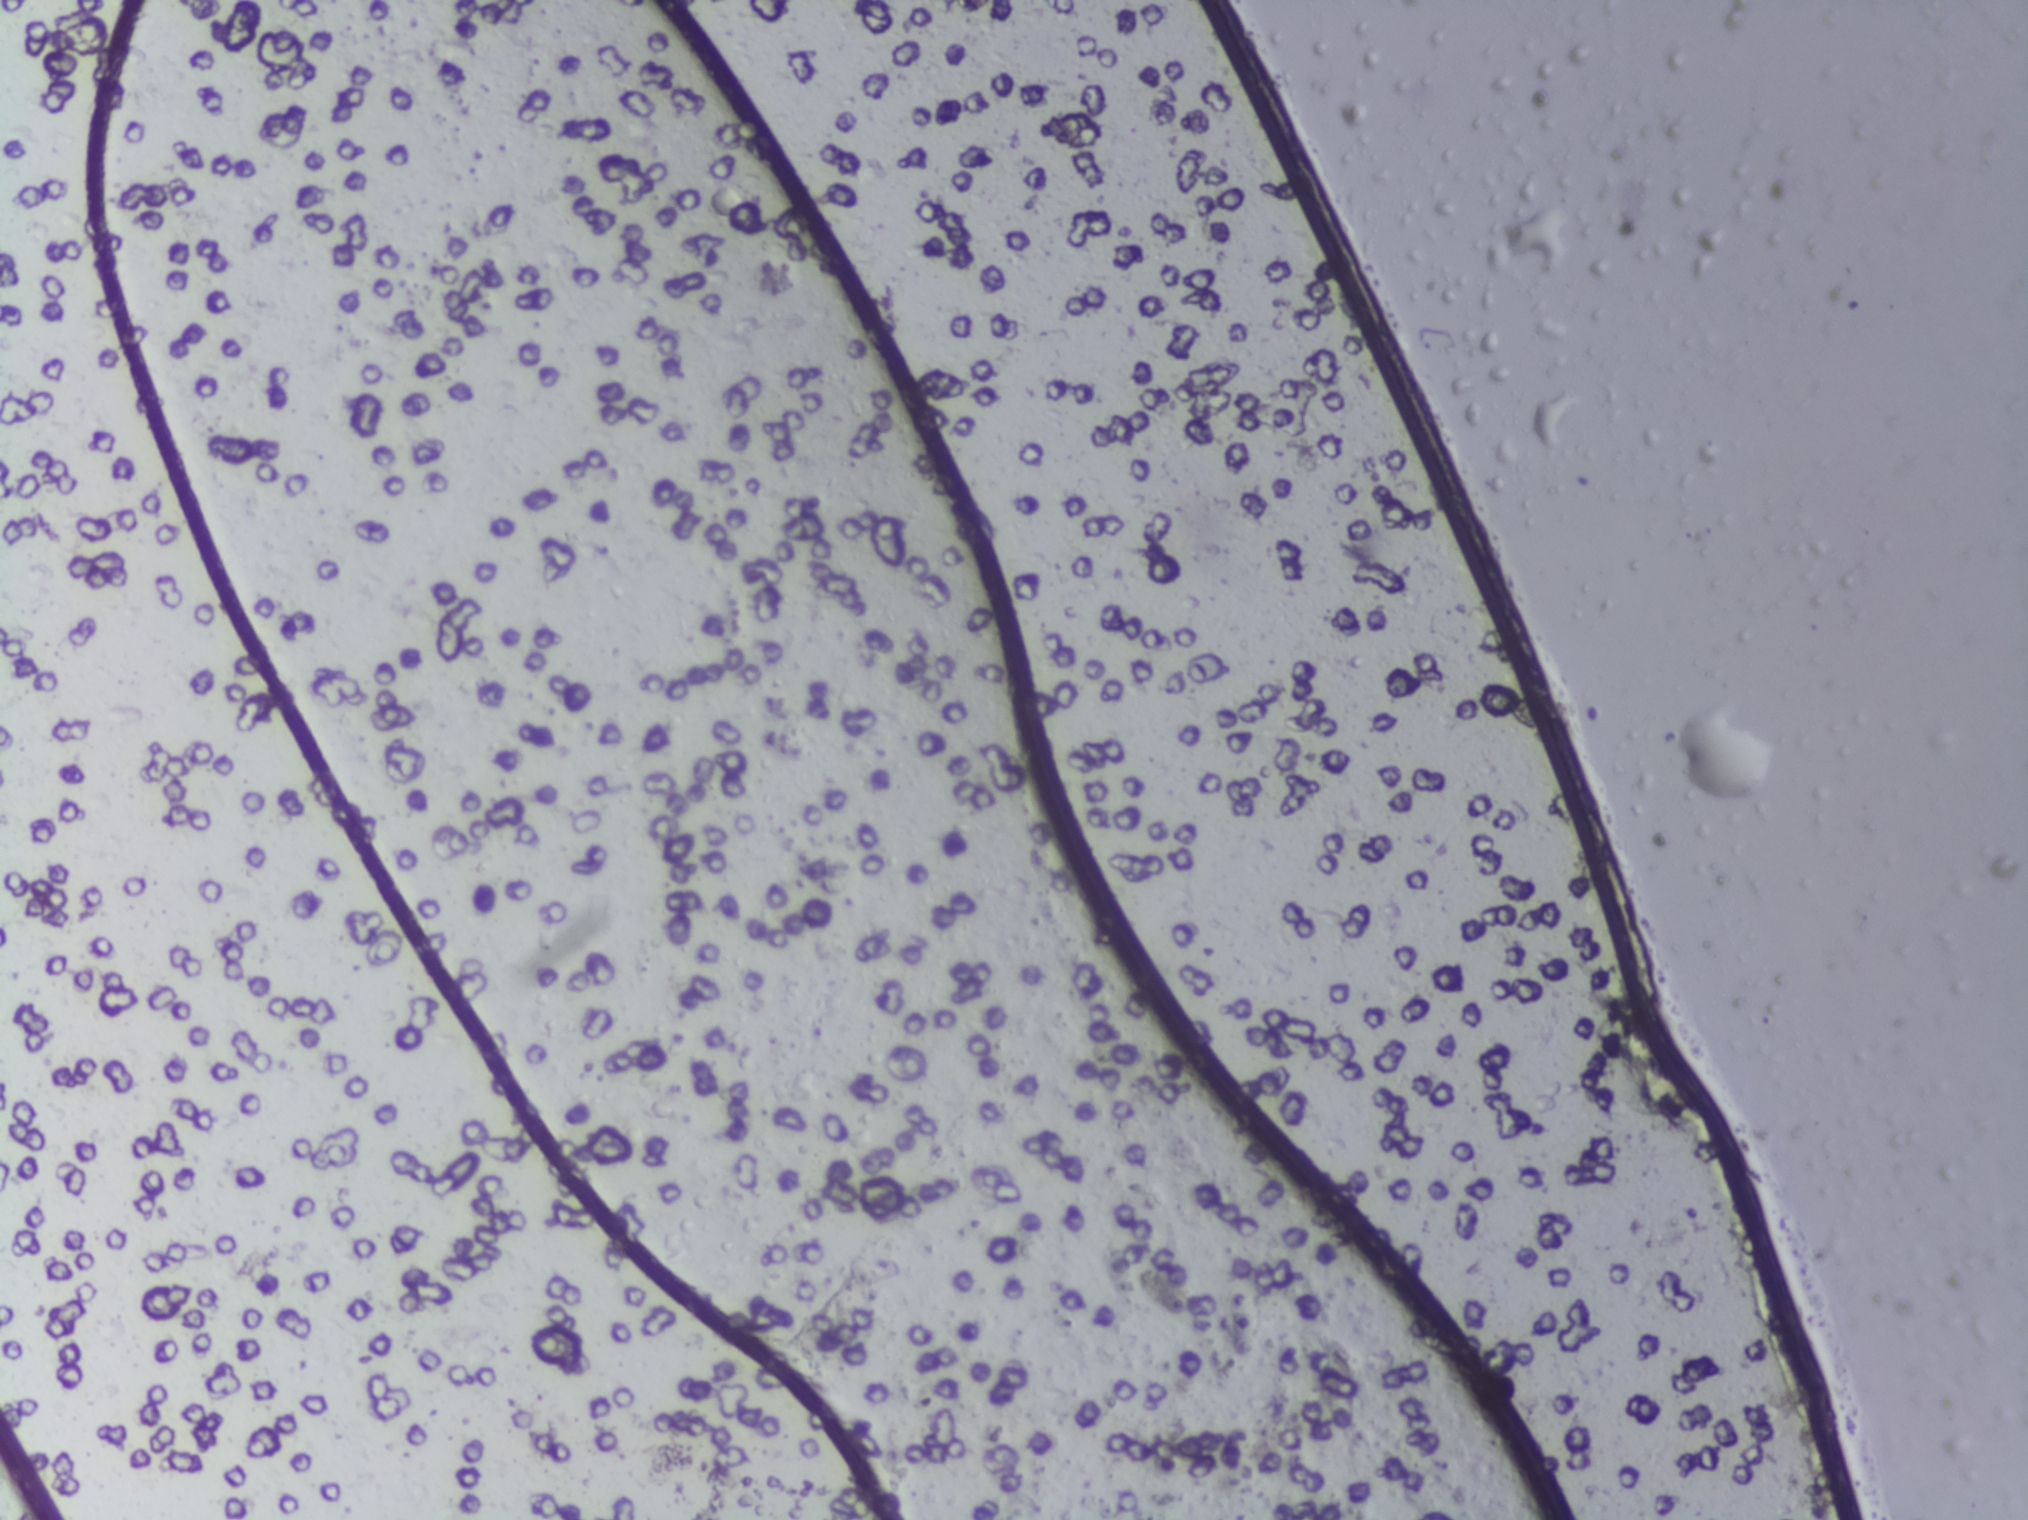
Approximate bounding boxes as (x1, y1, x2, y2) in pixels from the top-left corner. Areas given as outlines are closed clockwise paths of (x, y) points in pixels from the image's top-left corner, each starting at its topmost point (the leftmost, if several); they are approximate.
No Schistosoma egg is outlined in this image's expert annotation.
Microscope photograph (4× objective) of a membrane that a urine sample was filtered through. The field of view is about 1.5 mm × 1.1 mm.